Microscope photograph (4× objective) of a membrane that a urine sample was filtered through. The image covers about 1.5 × 1.1 mm of the membrane.
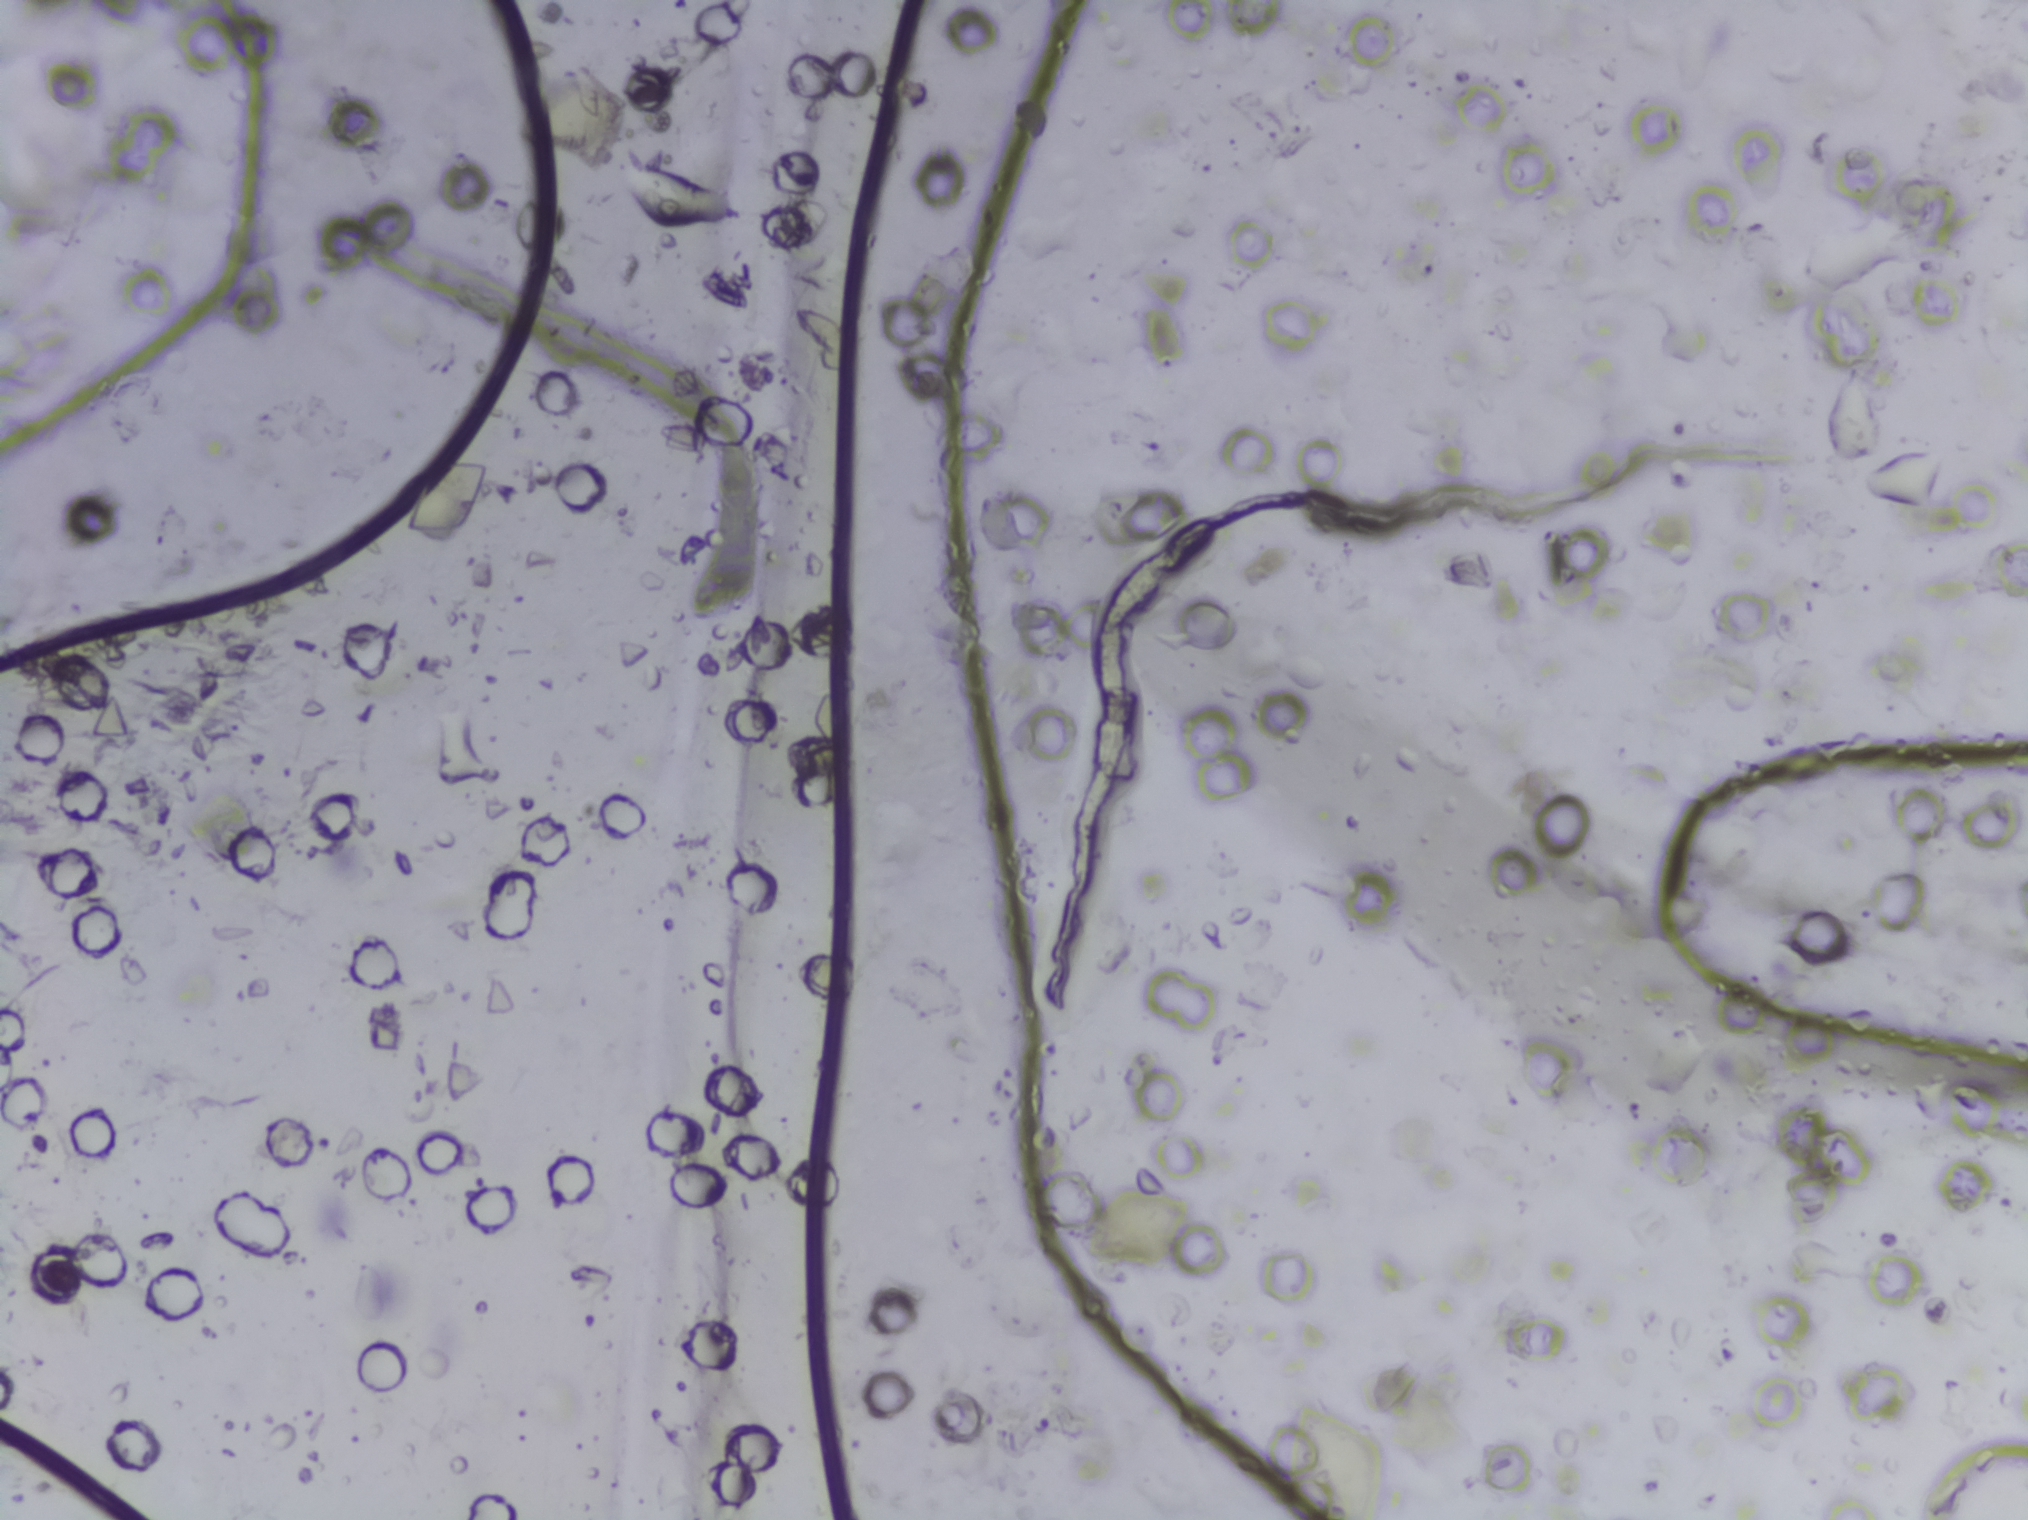
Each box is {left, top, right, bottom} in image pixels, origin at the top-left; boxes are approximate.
Schistosoma eggs: none outlined.